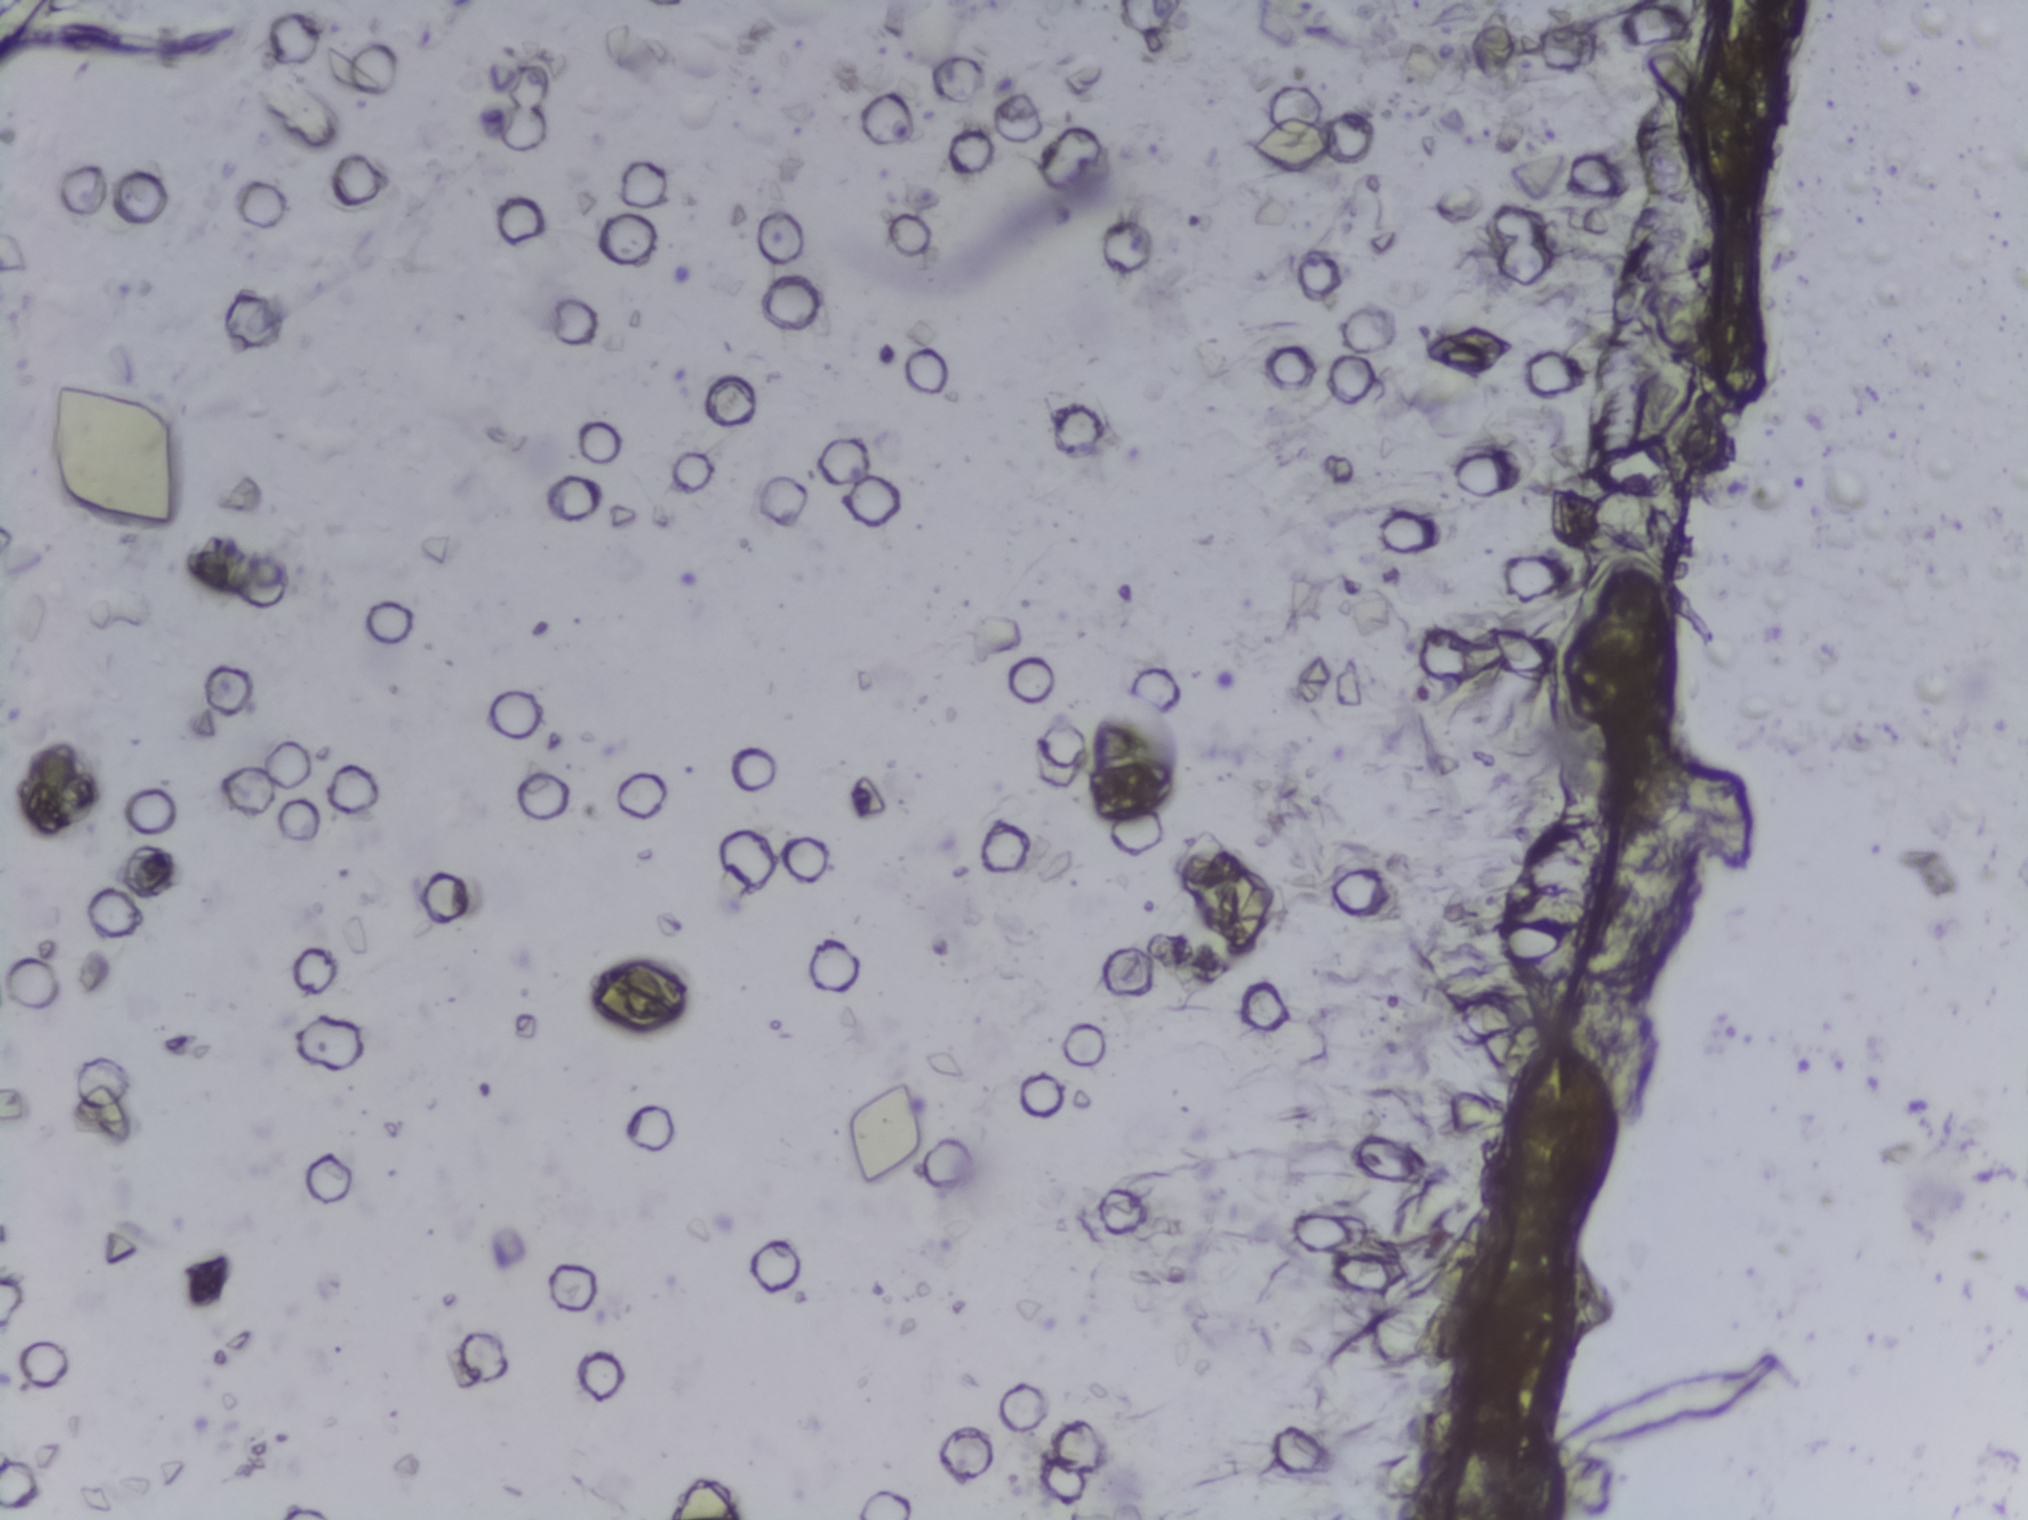
Microscope photograph (4× objective) of a membrane that a urine sample was filtered through. Field of view: about 1.5 mm wide and 1.1 mm high.
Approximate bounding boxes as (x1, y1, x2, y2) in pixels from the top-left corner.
Schistosoma eggs: none outlined.